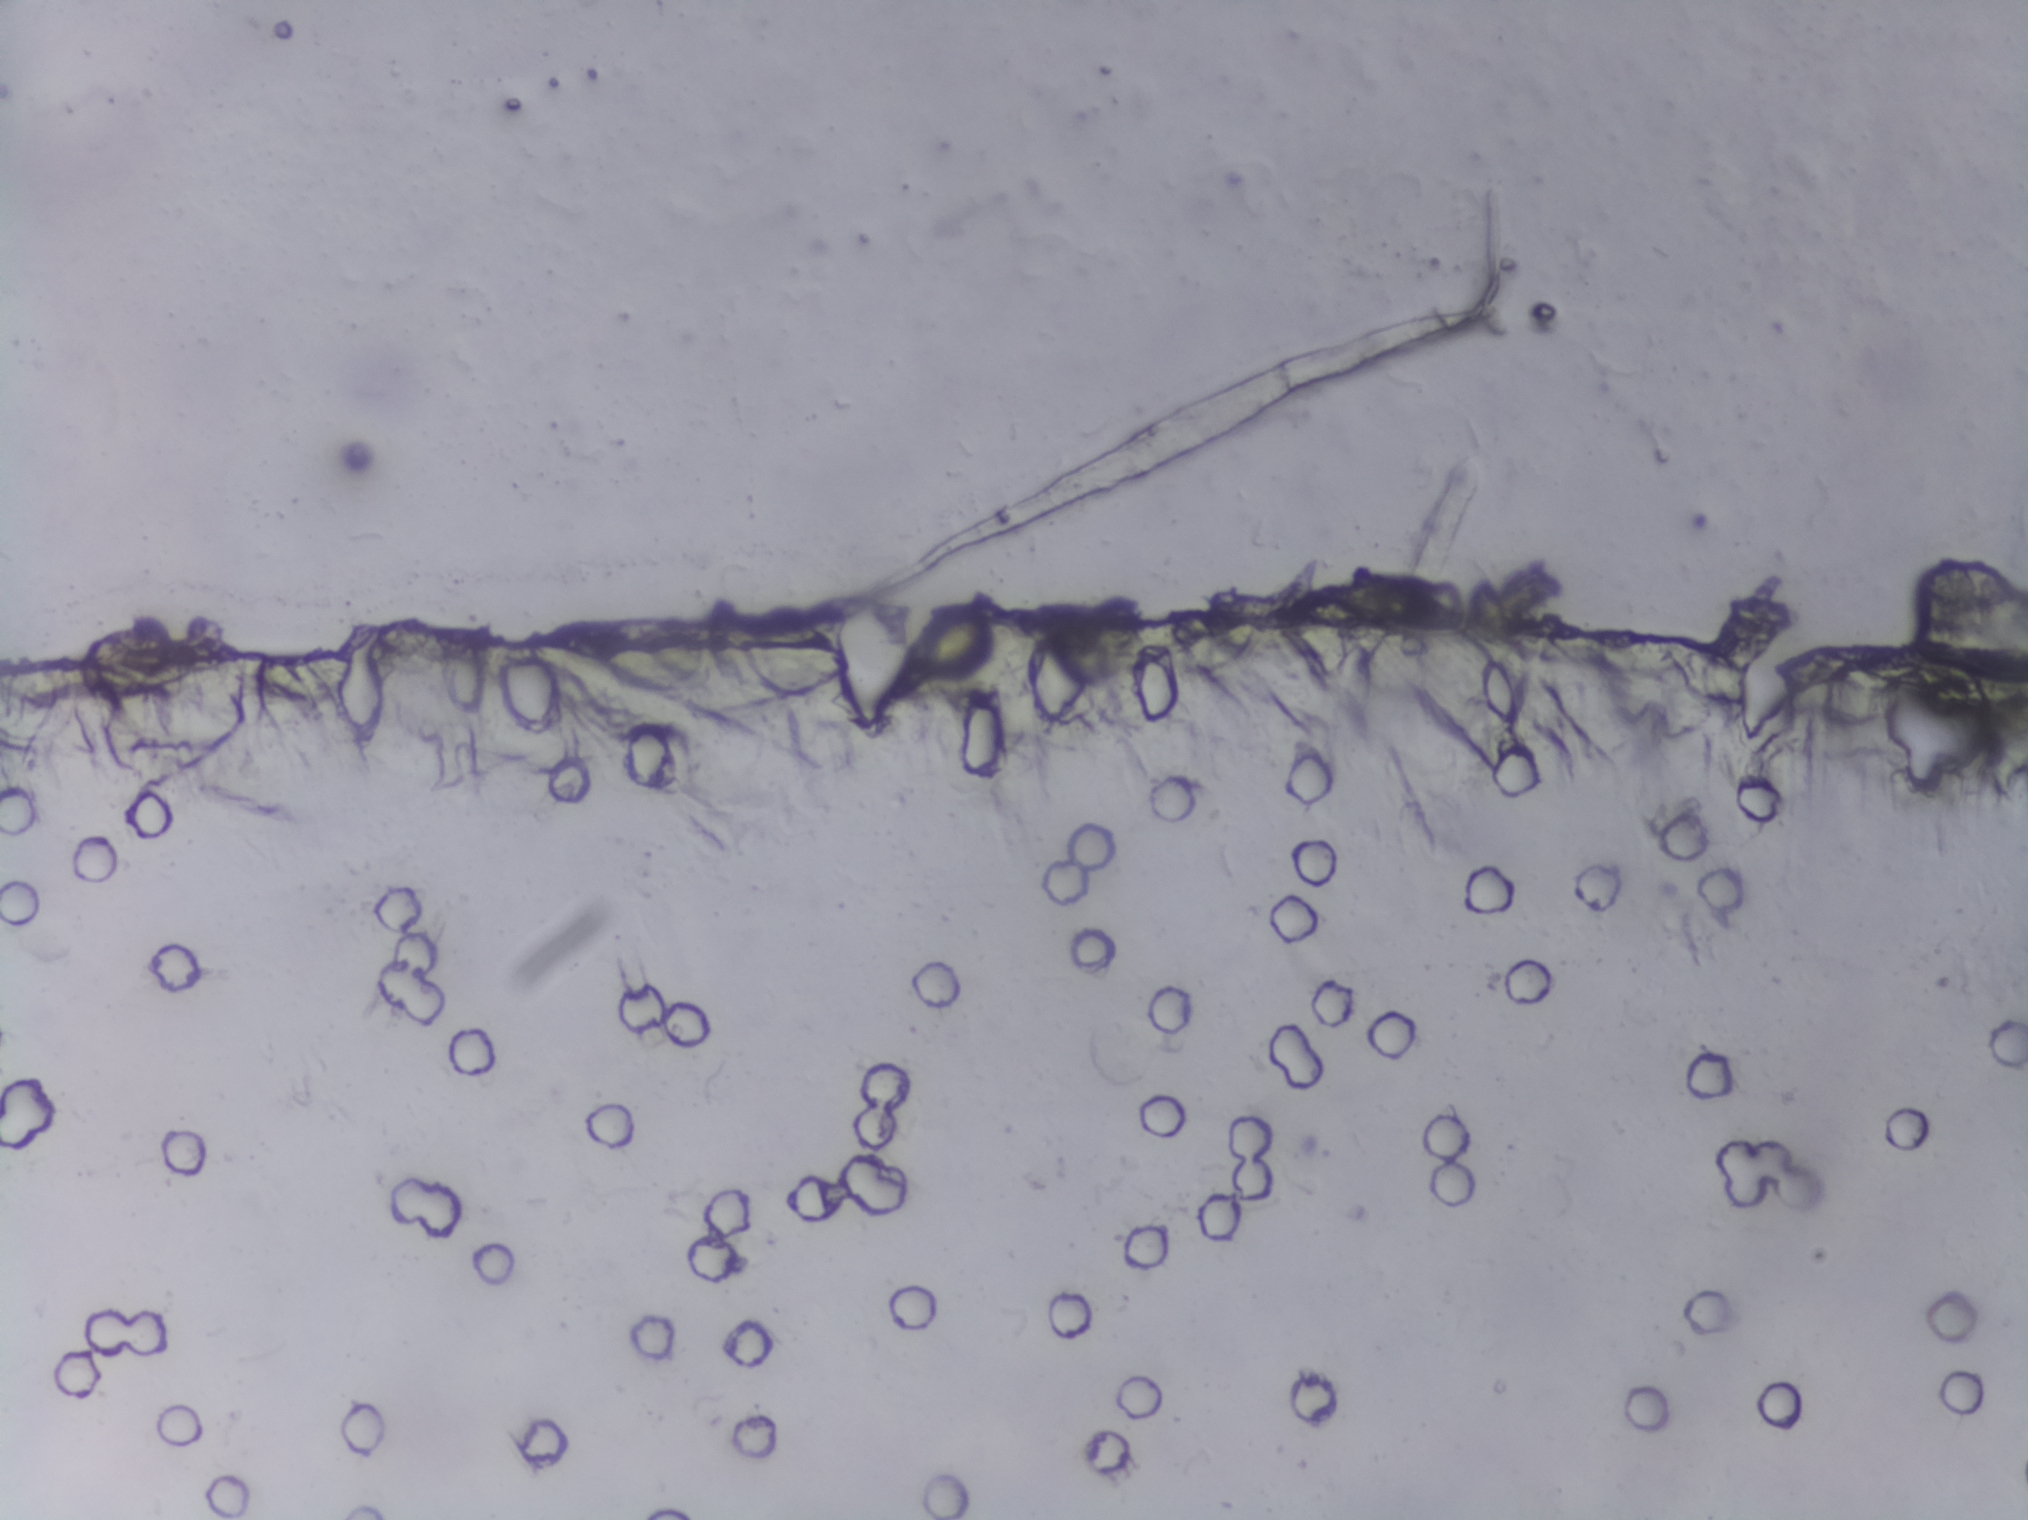
Urine filter membrane photographed through a 4× microscope objective.
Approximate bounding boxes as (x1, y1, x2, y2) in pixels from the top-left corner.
No Schistosoma egg is outlined in this image's expert annotation.